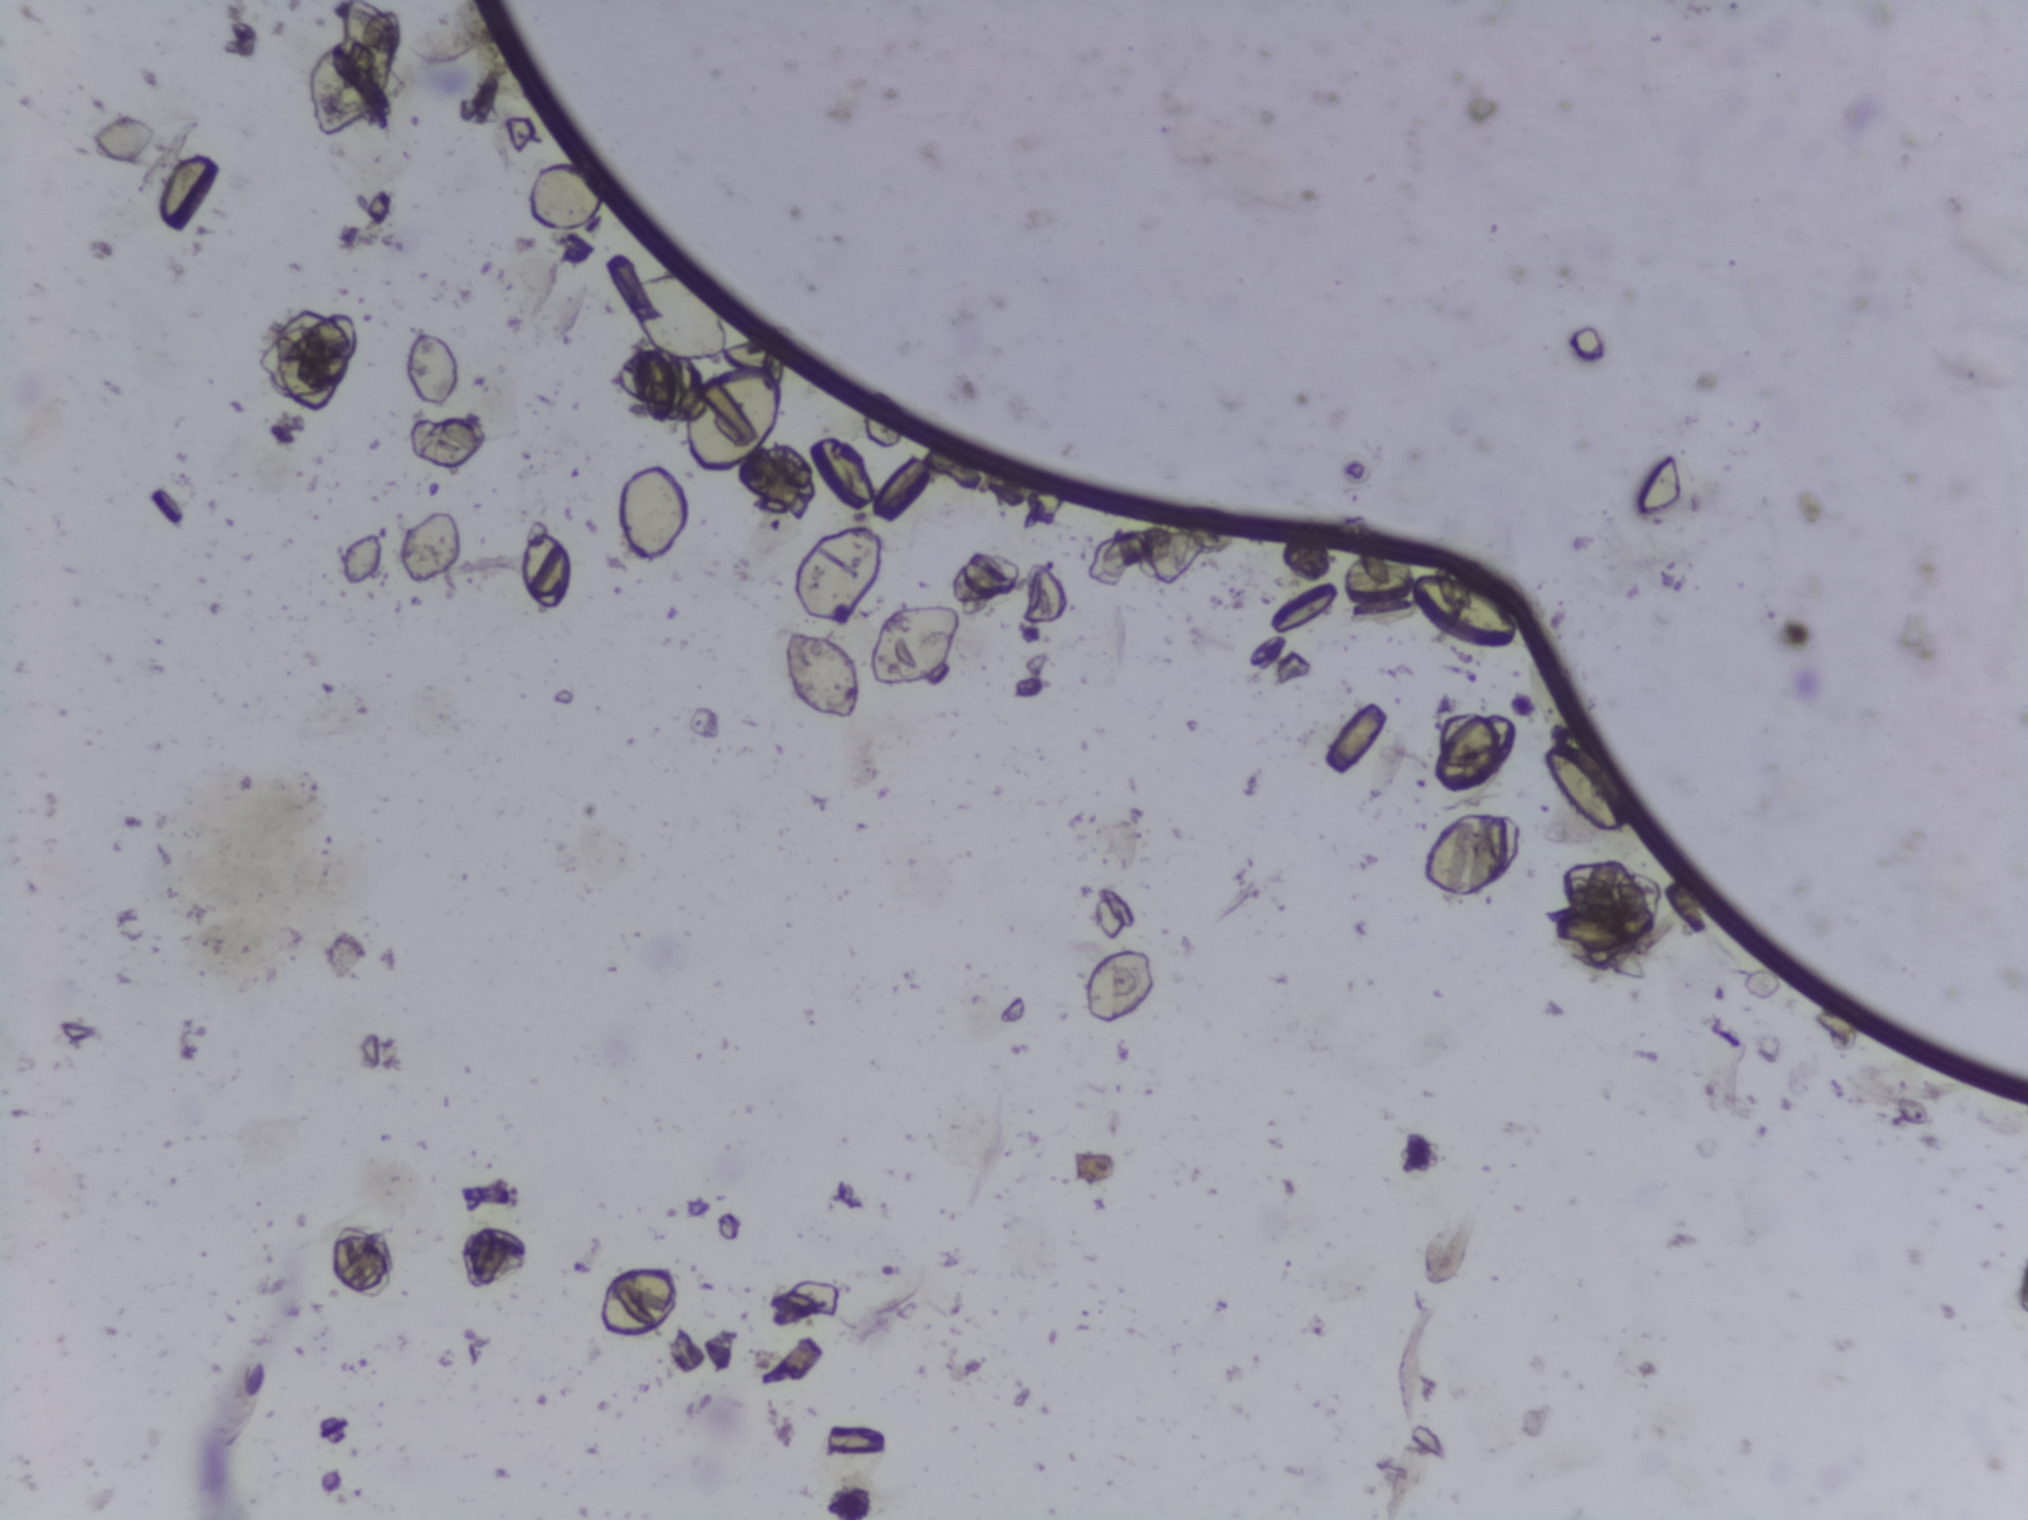
Photomicrograph of a urine filtration membrane, 4× objective.
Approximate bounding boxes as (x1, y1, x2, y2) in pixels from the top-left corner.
The expert annotation outlines no Schistosoma egg in this image.